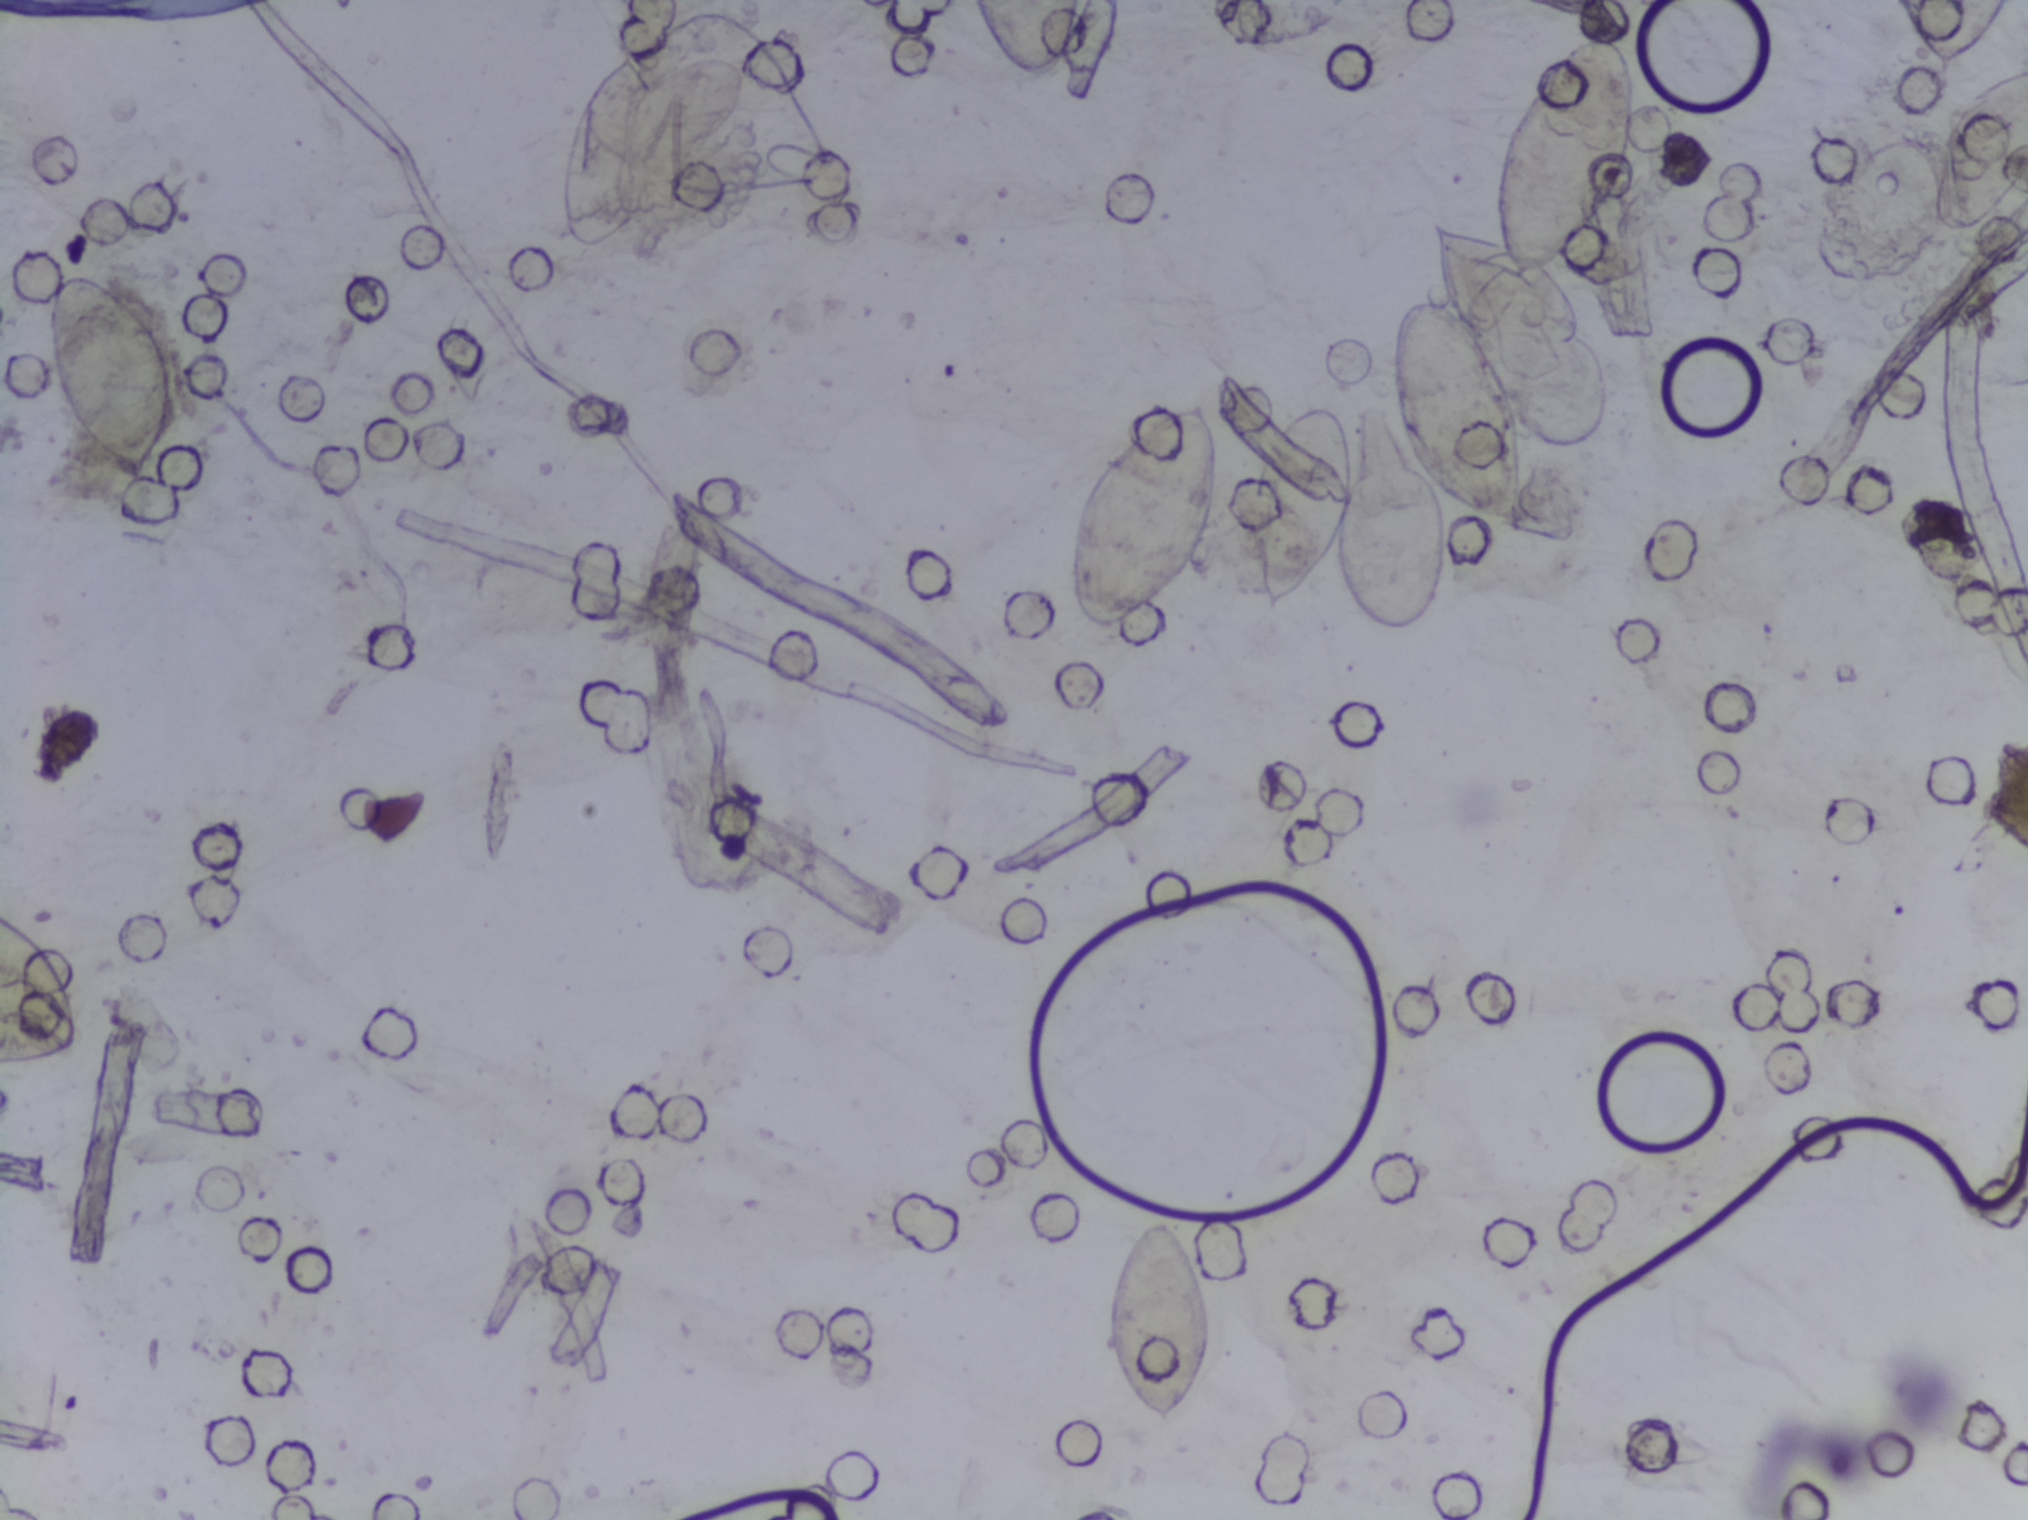
Photomicrograph of a urine filtration membrane, 4× objective.
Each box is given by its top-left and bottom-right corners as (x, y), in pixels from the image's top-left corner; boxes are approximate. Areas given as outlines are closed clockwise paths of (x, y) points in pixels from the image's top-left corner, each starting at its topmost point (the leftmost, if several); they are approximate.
Schistosoma eggs are outlined in nine areas of this image, listed from left to right: box top-left (0, 901), bottom-right (83, 1072) (reaching the left edge of the frame); box top-left (37, 270), bottom-right (177, 487); box top-left (557, 50), bottom-right (662, 251); box top-left (968, 0), bottom-right (1086, 79) (reaching the top edge of the frame); box top-left (1070, 402), bottom-right (1222, 633); box top-left (1103, 1216), bottom-right (1210, 1434); outline (1590, 36), (1617, 38), (1639, 74), (1630, 164), (1615, 202), (1584, 246), (1553, 272), (1595, 340), (1610, 395), (1606, 429), (1584, 453), (1547, 453), (1528, 444), (1527, 533), (1483, 524), (1439, 496), (1449, 564), (1430, 618), (1418, 630), (1400, 637), (1367, 632), (1339, 600), (1327, 562), (1287, 610), (1275, 614), (1253, 580), (1246, 526), (1246, 494), (1267, 436), (1289, 408), (1313, 397), (1342, 405), (1355, 436), (1369, 401), (1395, 422), (1388, 349), (1396, 324), (1419, 290), (1445, 299), (1434, 262), (1432, 216), (1495, 231), (1494, 172), (1518, 99), (1548, 64) (a cluster of eggs); box top-left (1894, 0), bottom-right (2004, 75) (reaching the top edge of the frame); box top-left (1928, 63), bottom-right (2027, 231) (reaching the right edge of the frame). About 7.0% of the image's pixels are marked (the marked pixels themselves, not the boxes and the outline around them). An outlined area can hold more than one egg.